Urine filtration membrane under a 4× objective, photographed by an automated digital microscope. The image covers about 1.5 × 1.1 mm of the membrane.
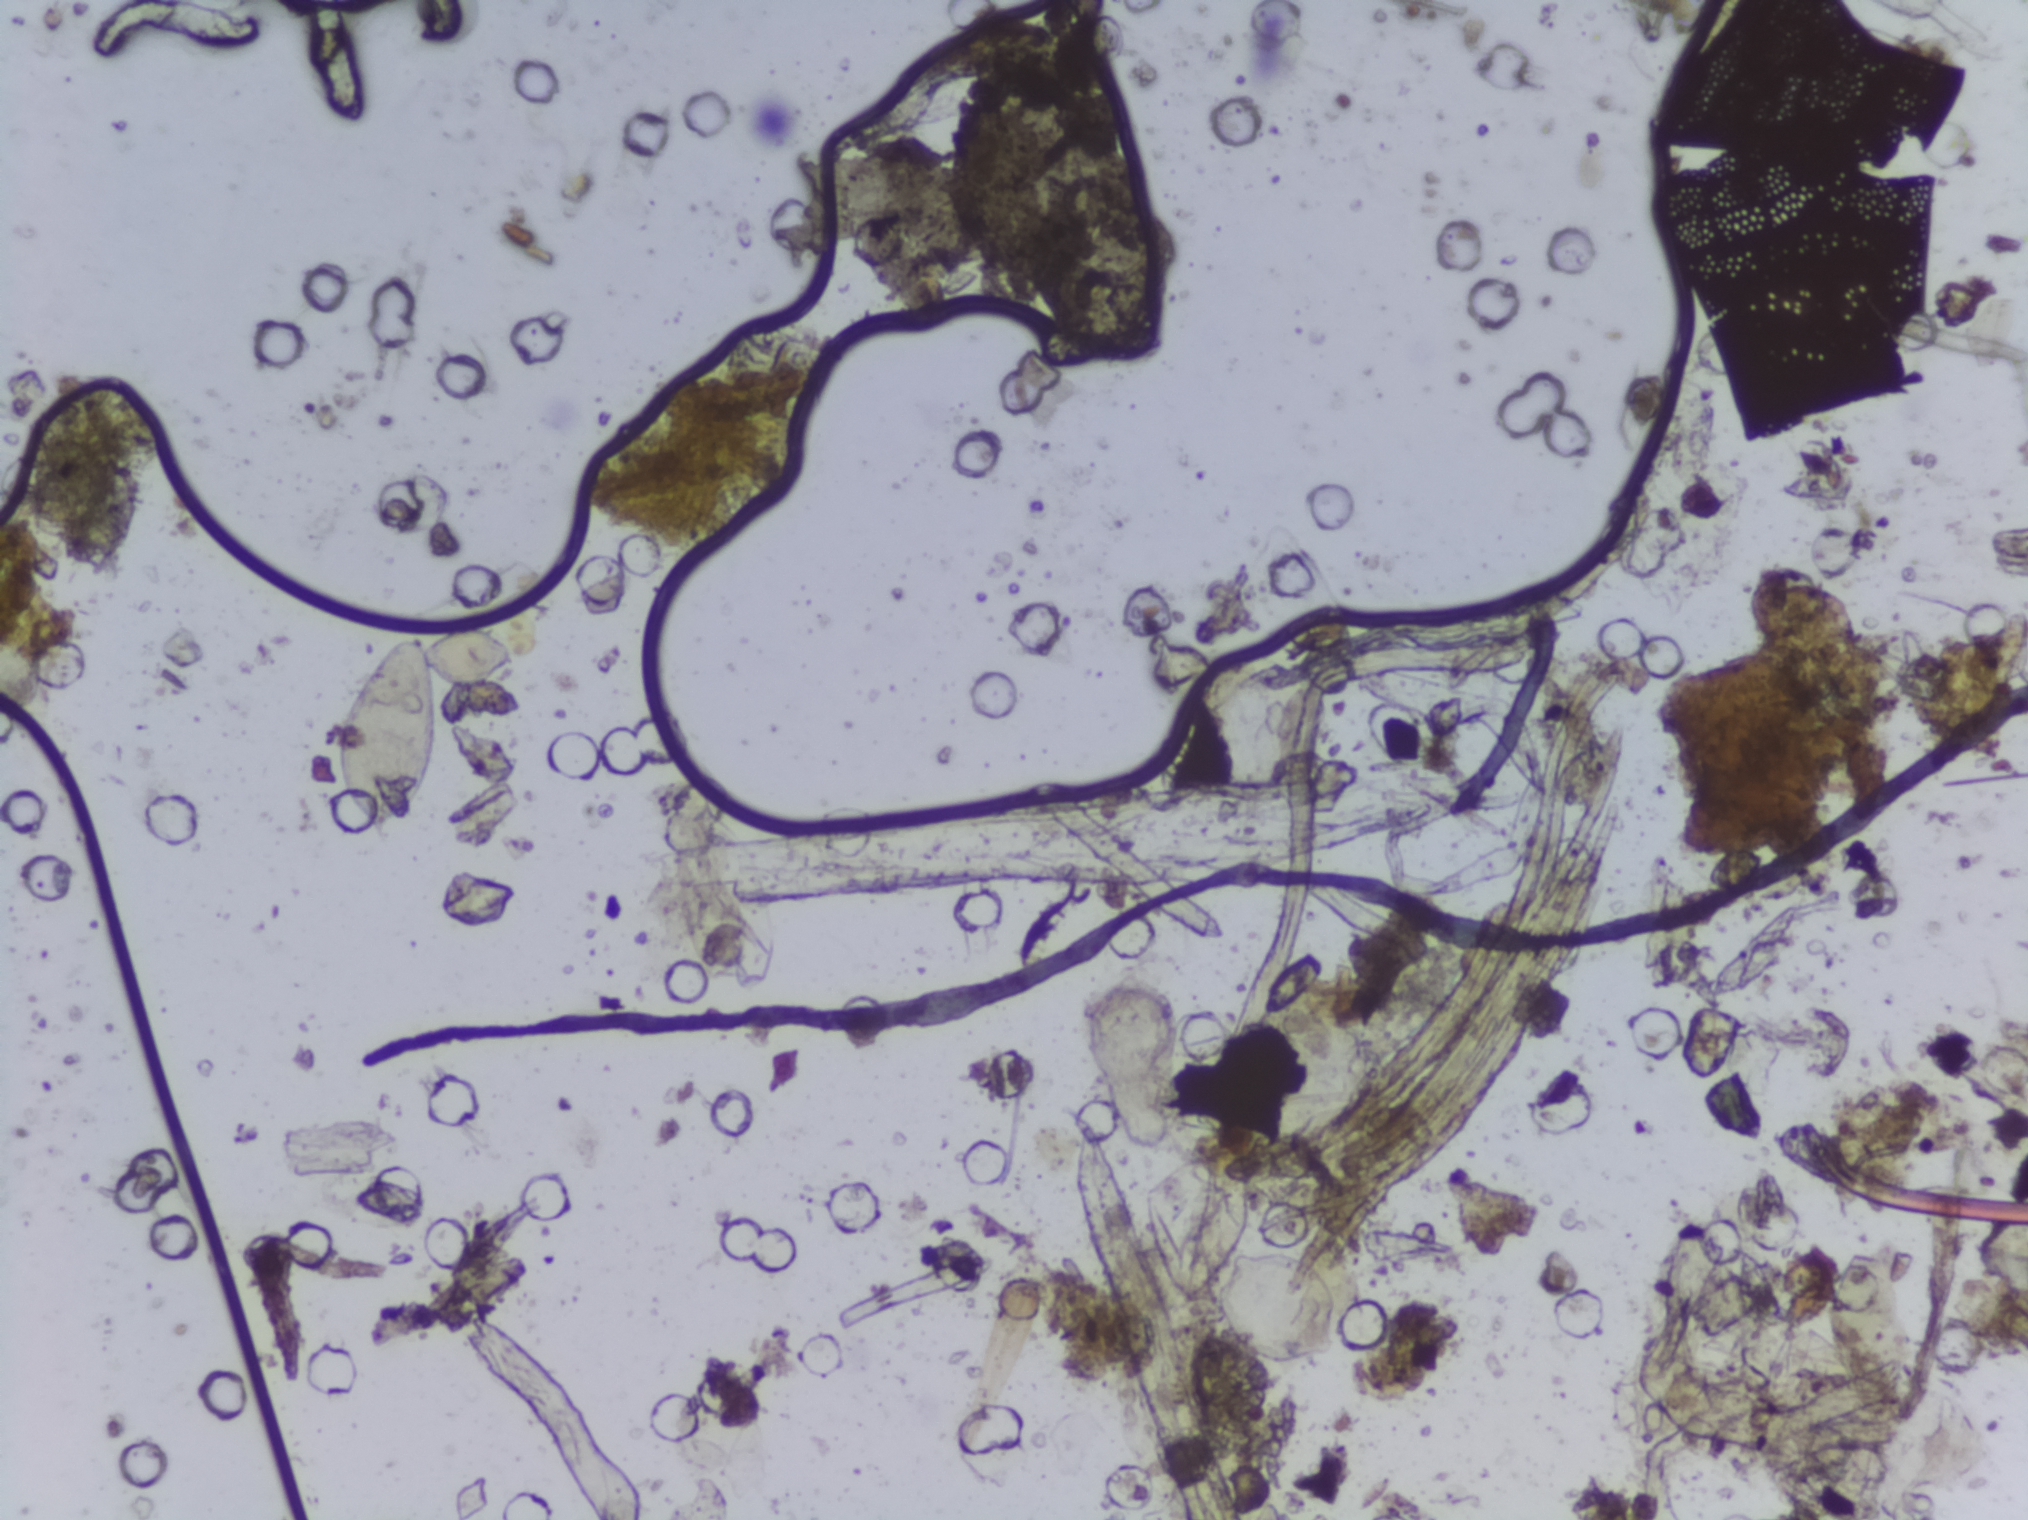
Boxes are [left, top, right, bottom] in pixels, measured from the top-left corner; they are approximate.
Findings: two areas outlined as Schistosoma eggs. Locations: [333, 632, 437, 841]; [1086, 963, 1186, 1161]. An outlined area can hold more than one egg.